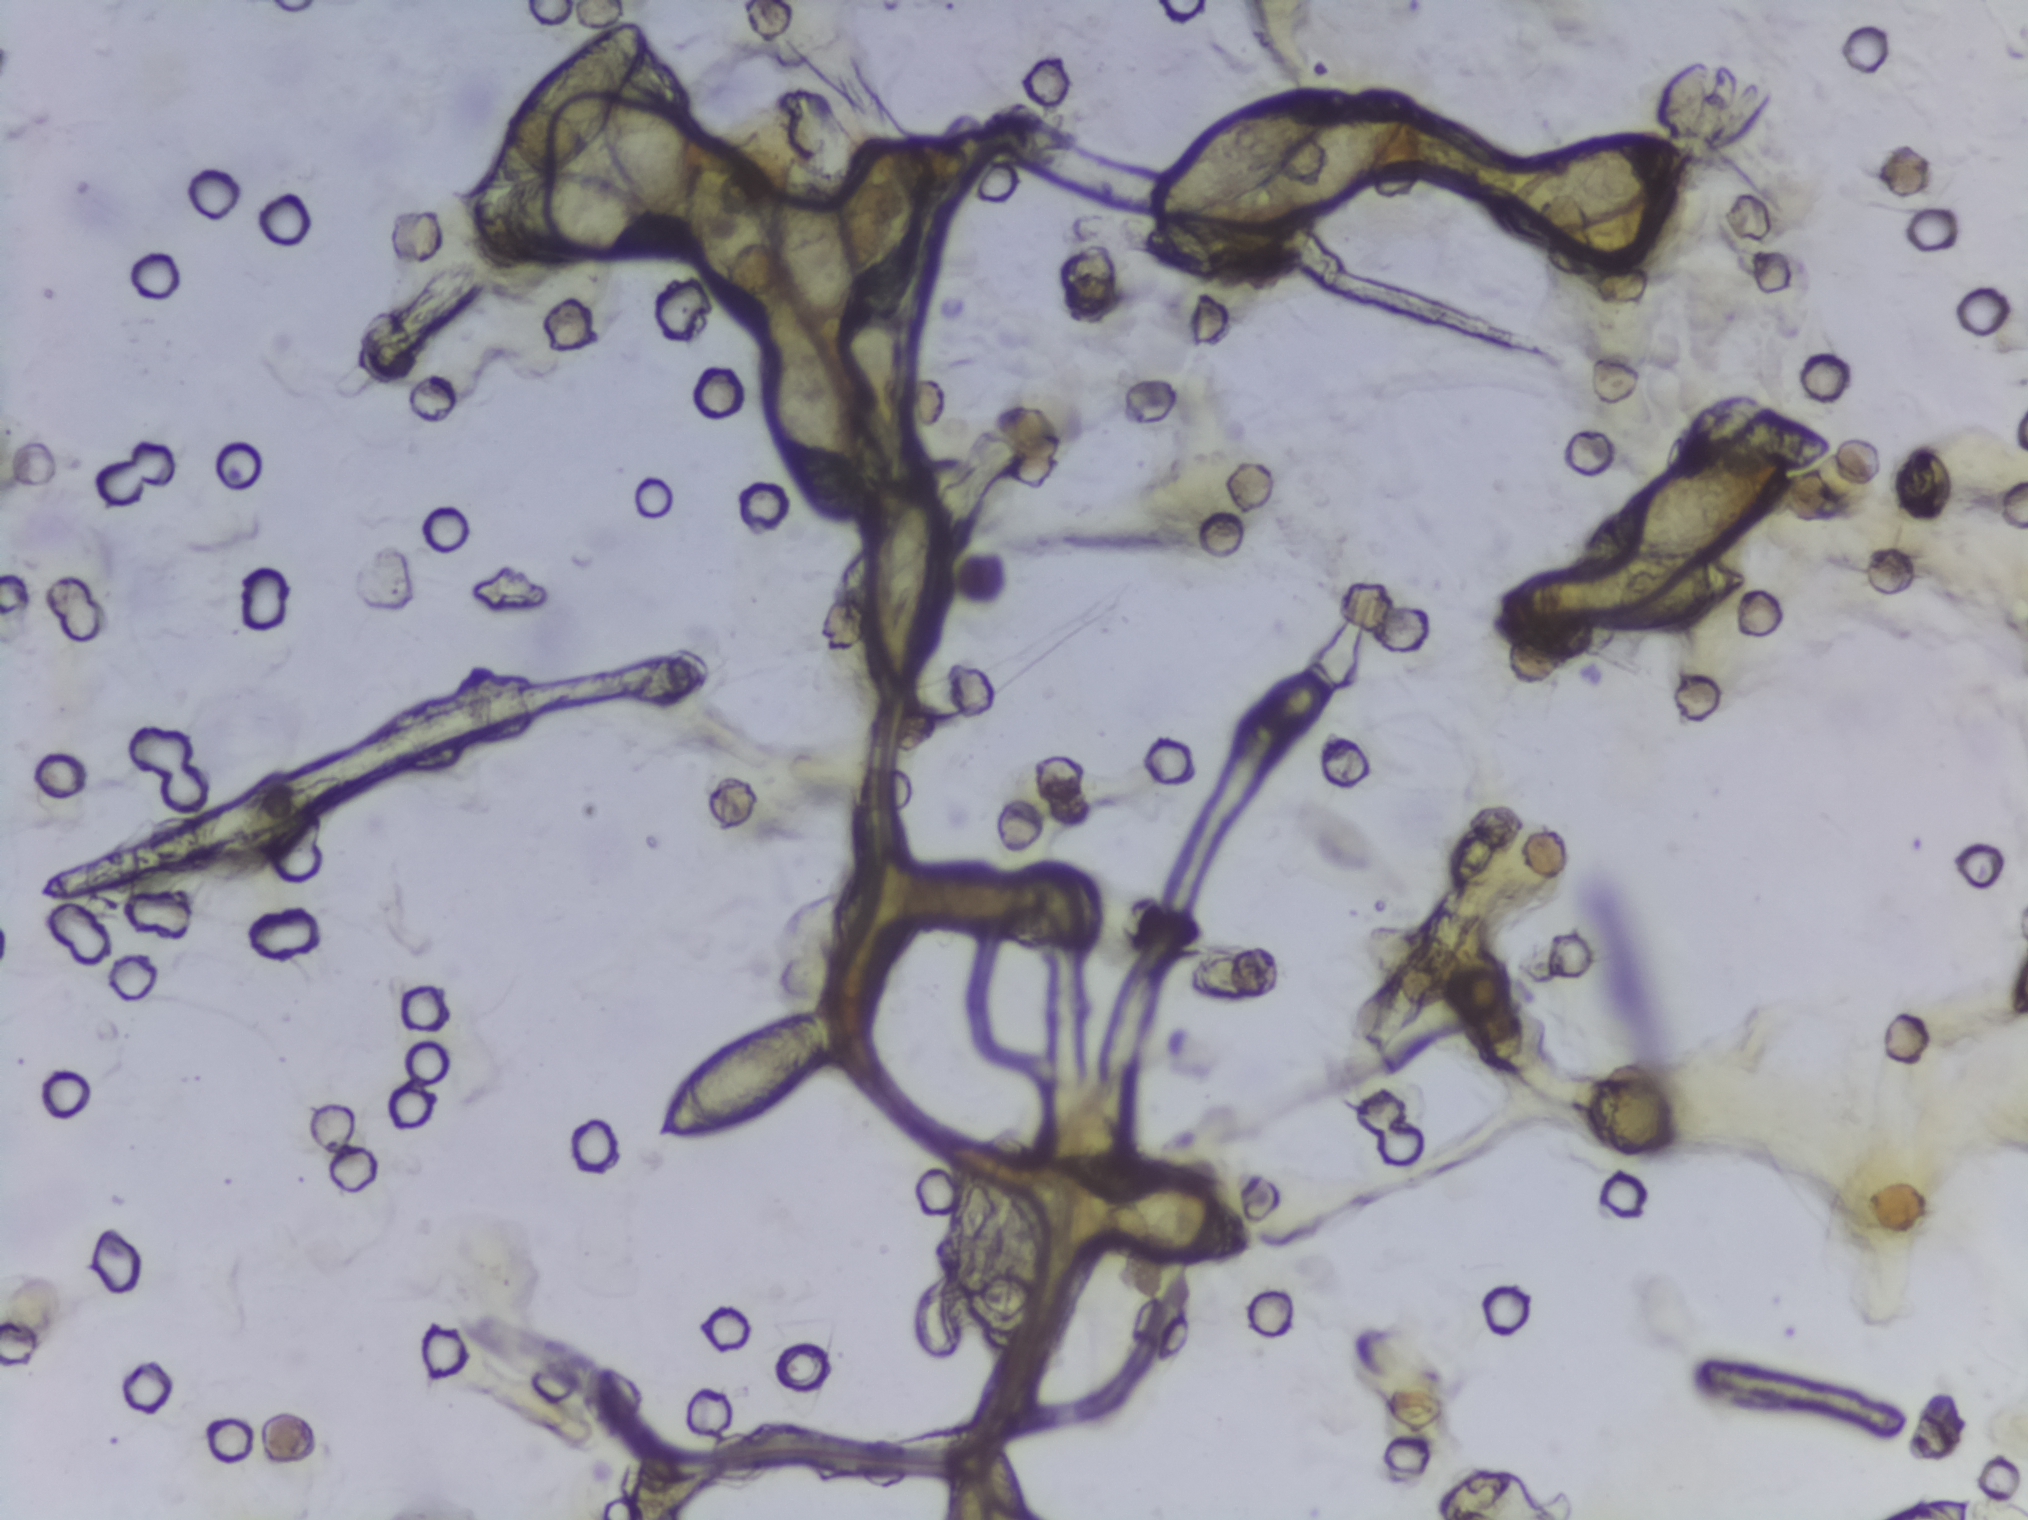
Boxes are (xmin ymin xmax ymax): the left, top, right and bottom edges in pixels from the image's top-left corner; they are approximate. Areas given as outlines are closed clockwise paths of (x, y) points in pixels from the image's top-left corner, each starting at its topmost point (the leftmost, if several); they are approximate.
Findings: eight areas outlined as Schistosoma eggs. Locations: outline (619, 18), (650, 22), (651, 46), (694, 97), (698, 134), (745, 159), (772, 198), (782, 148), (836, 190), (840, 163), (858, 132), (884, 129), (916, 148), (929, 192), (913, 261), (913, 305), (904, 316), (915, 343), (908, 453), (895, 481), (866, 482), (851, 520), (822, 518), (777, 468), (757, 418), (760, 341), (735, 330), (687, 272), (677, 234), (648, 261), (626, 269), (501, 260), (480, 251), (466, 234), (467, 205), (455, 199), (453, 183), (497, 108), (522, 81), (546, 74), (577, 38) (eggs clustered together); box (xmin=655 ymin=1006 xmax=851 ymax=1137); box (xmin=862 ymin=481 xmax=965 ymax=694); box (xmin=944 ymin=1434 xmax=1032 ymax=1519) (reaching the bottom edge of the frame); box (xmin=936 ymin=1119 xmax=1255 ymax=1363); box (xmin=1149 ymin=81 xmax=1413 ymax=228); box (xmin=1495 ymin=129 xmax=1701 ymax=243); box (xmin=1490 ymin=441 xmax=1793 ymax=629). About 8.4% of the image's pixels are marked (the marked pixels themselves, not the boxes and the outline around them). Eggs that touch can end up inside the same outlined area. A marked egg may occasionally be S. mansoni rather than S. haematobium.
Photomicrograph of a urine filtration membrane, 4× objective.